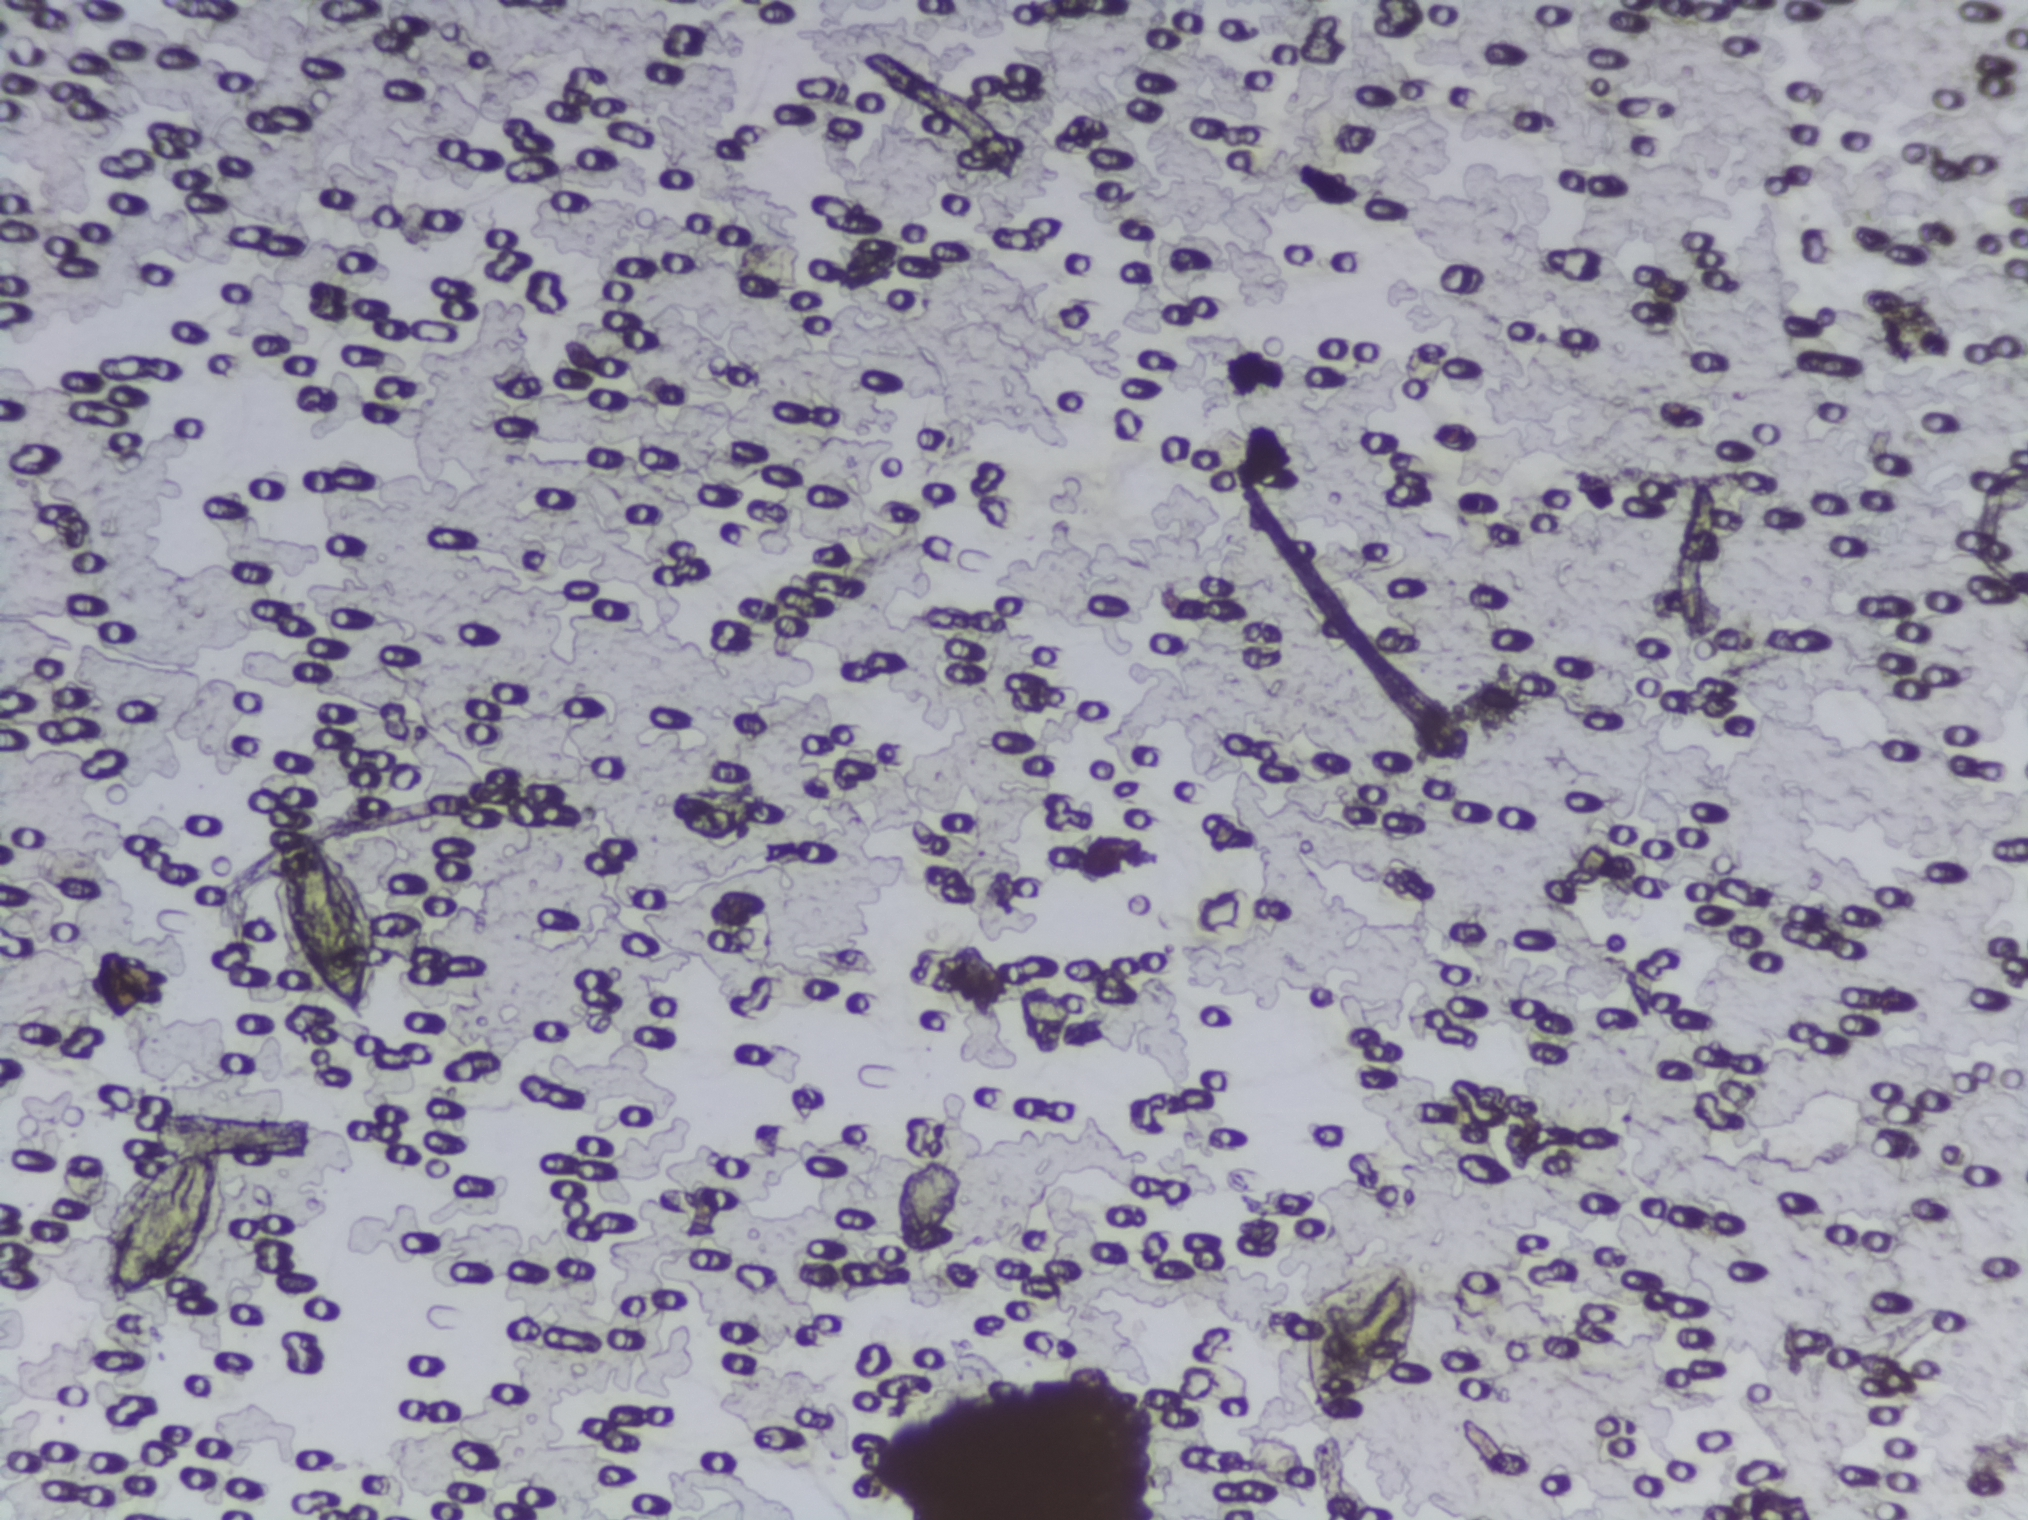
Urine filtration membrane under a 4× objective, photographed by an automated digital microscope.
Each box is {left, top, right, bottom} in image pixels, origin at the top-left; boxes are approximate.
Three areas of this image are outlined as Schistosoma eggs, from left to right: {93, 1123, 234, 1305}; {266, 809, 399, 1029}; {1299, 1250, 1428, 1406}. A single outlined area may contain several eggs.